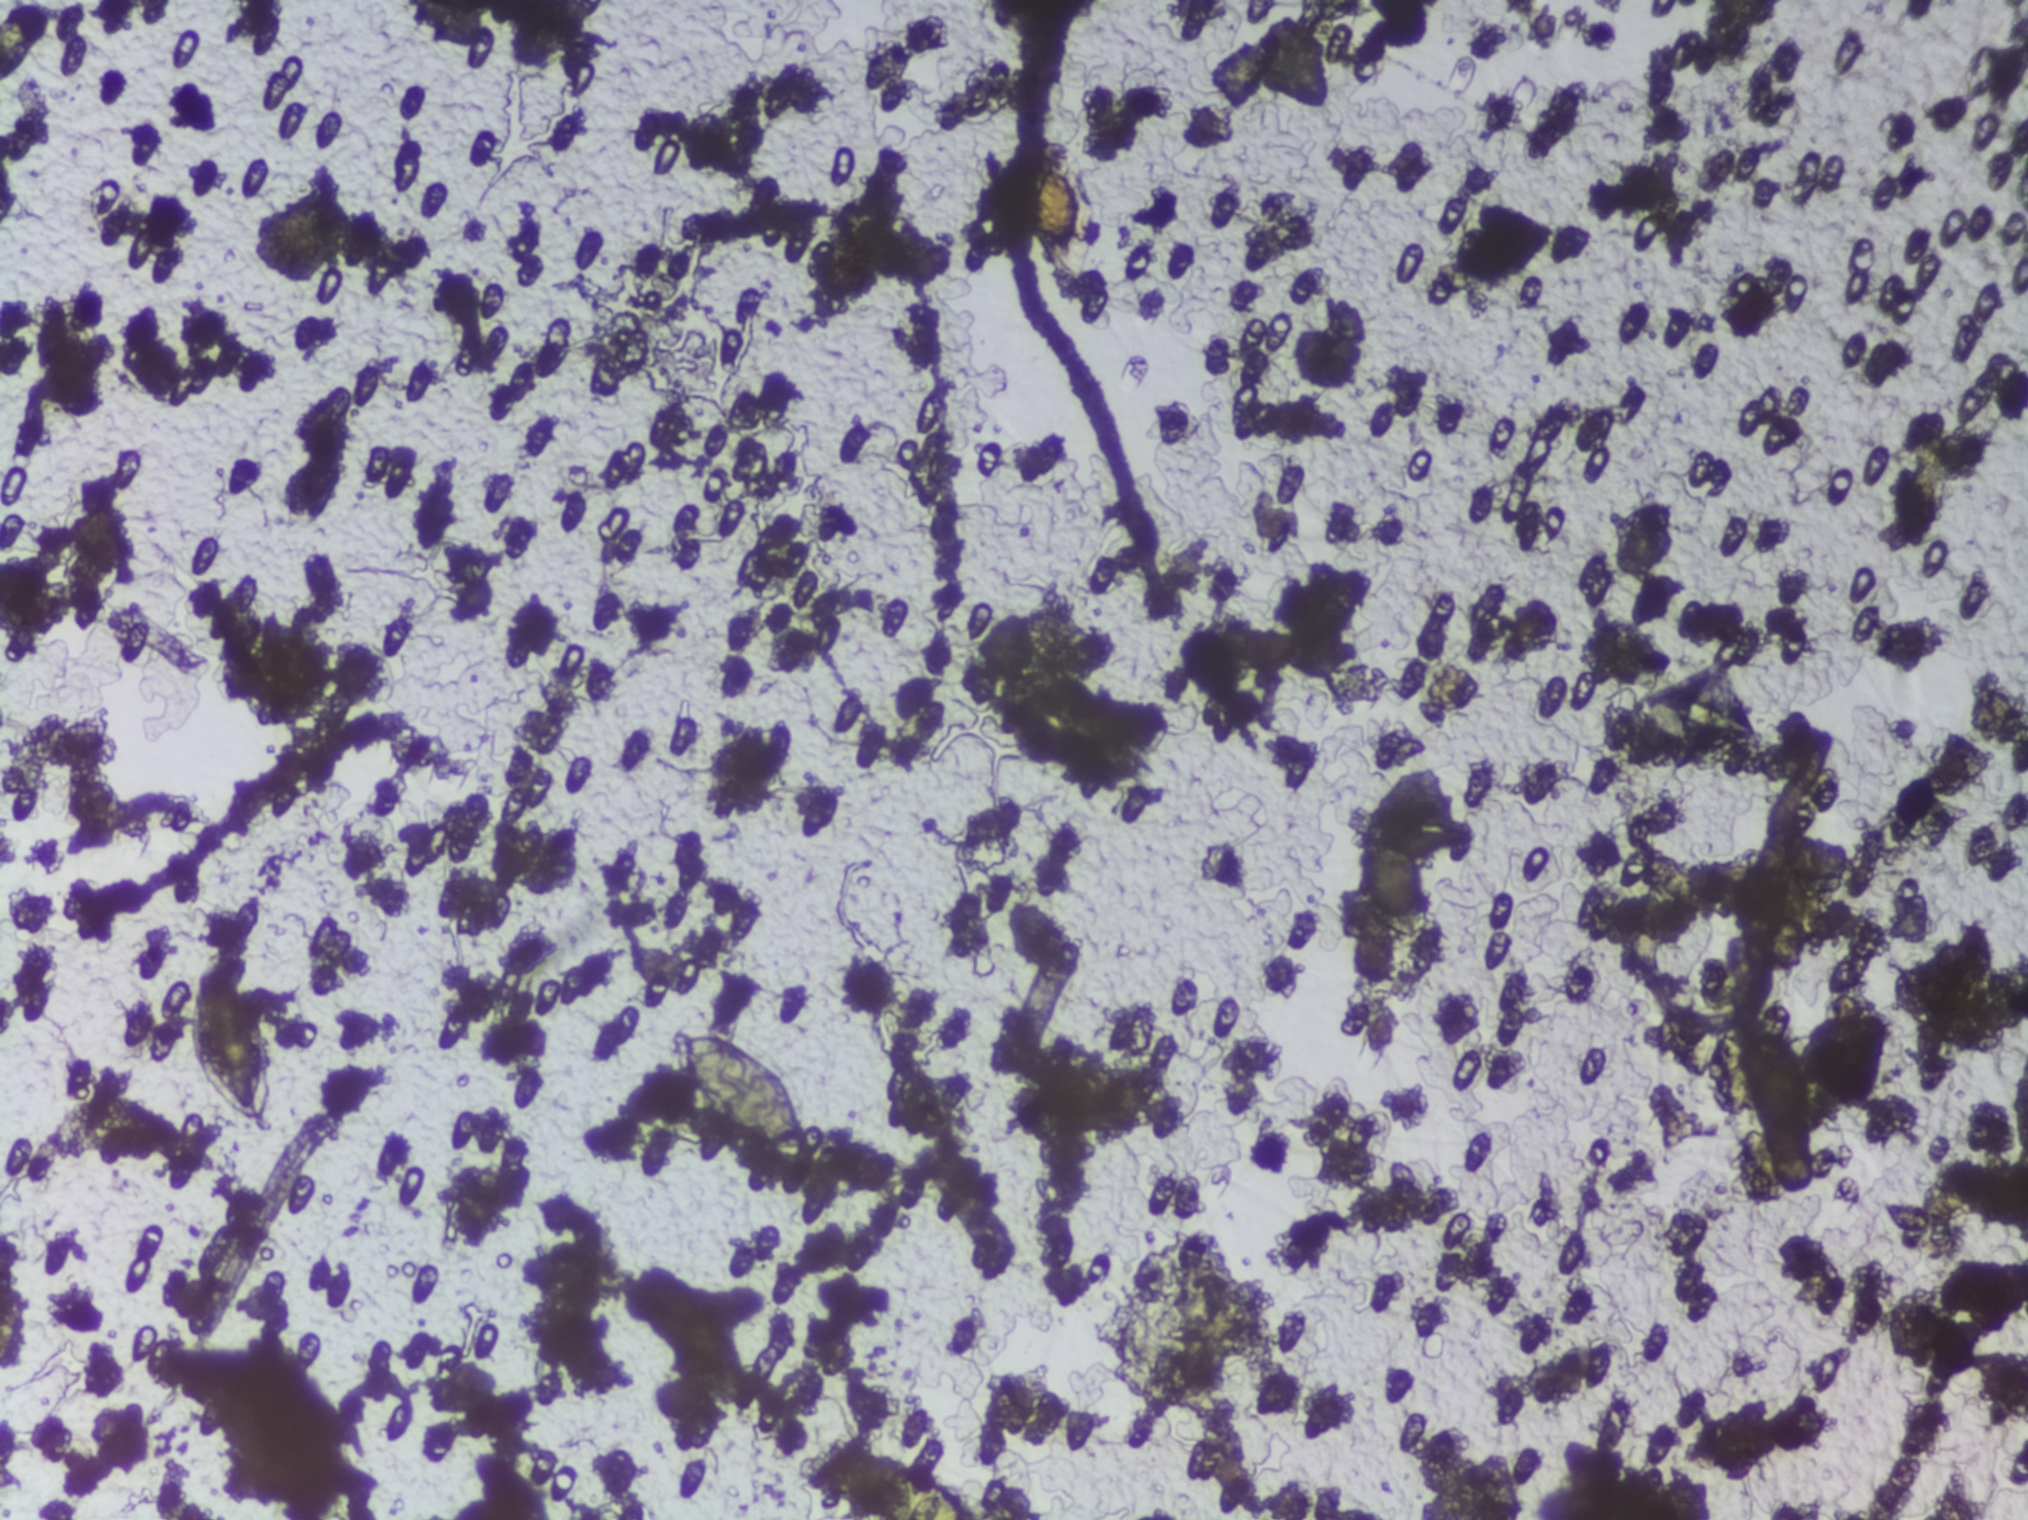
Urine filtration membrane under a 4× objective, photographed by an automated digital microscope.
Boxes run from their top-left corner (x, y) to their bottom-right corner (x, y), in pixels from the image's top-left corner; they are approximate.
Two areas of this image are outlined as Schistosoma eggs, from left to right: (189, 958) to (276, 1127) and (669, 1025) to (819, 1187). Eggs that touch can end up inside the same outlined area.